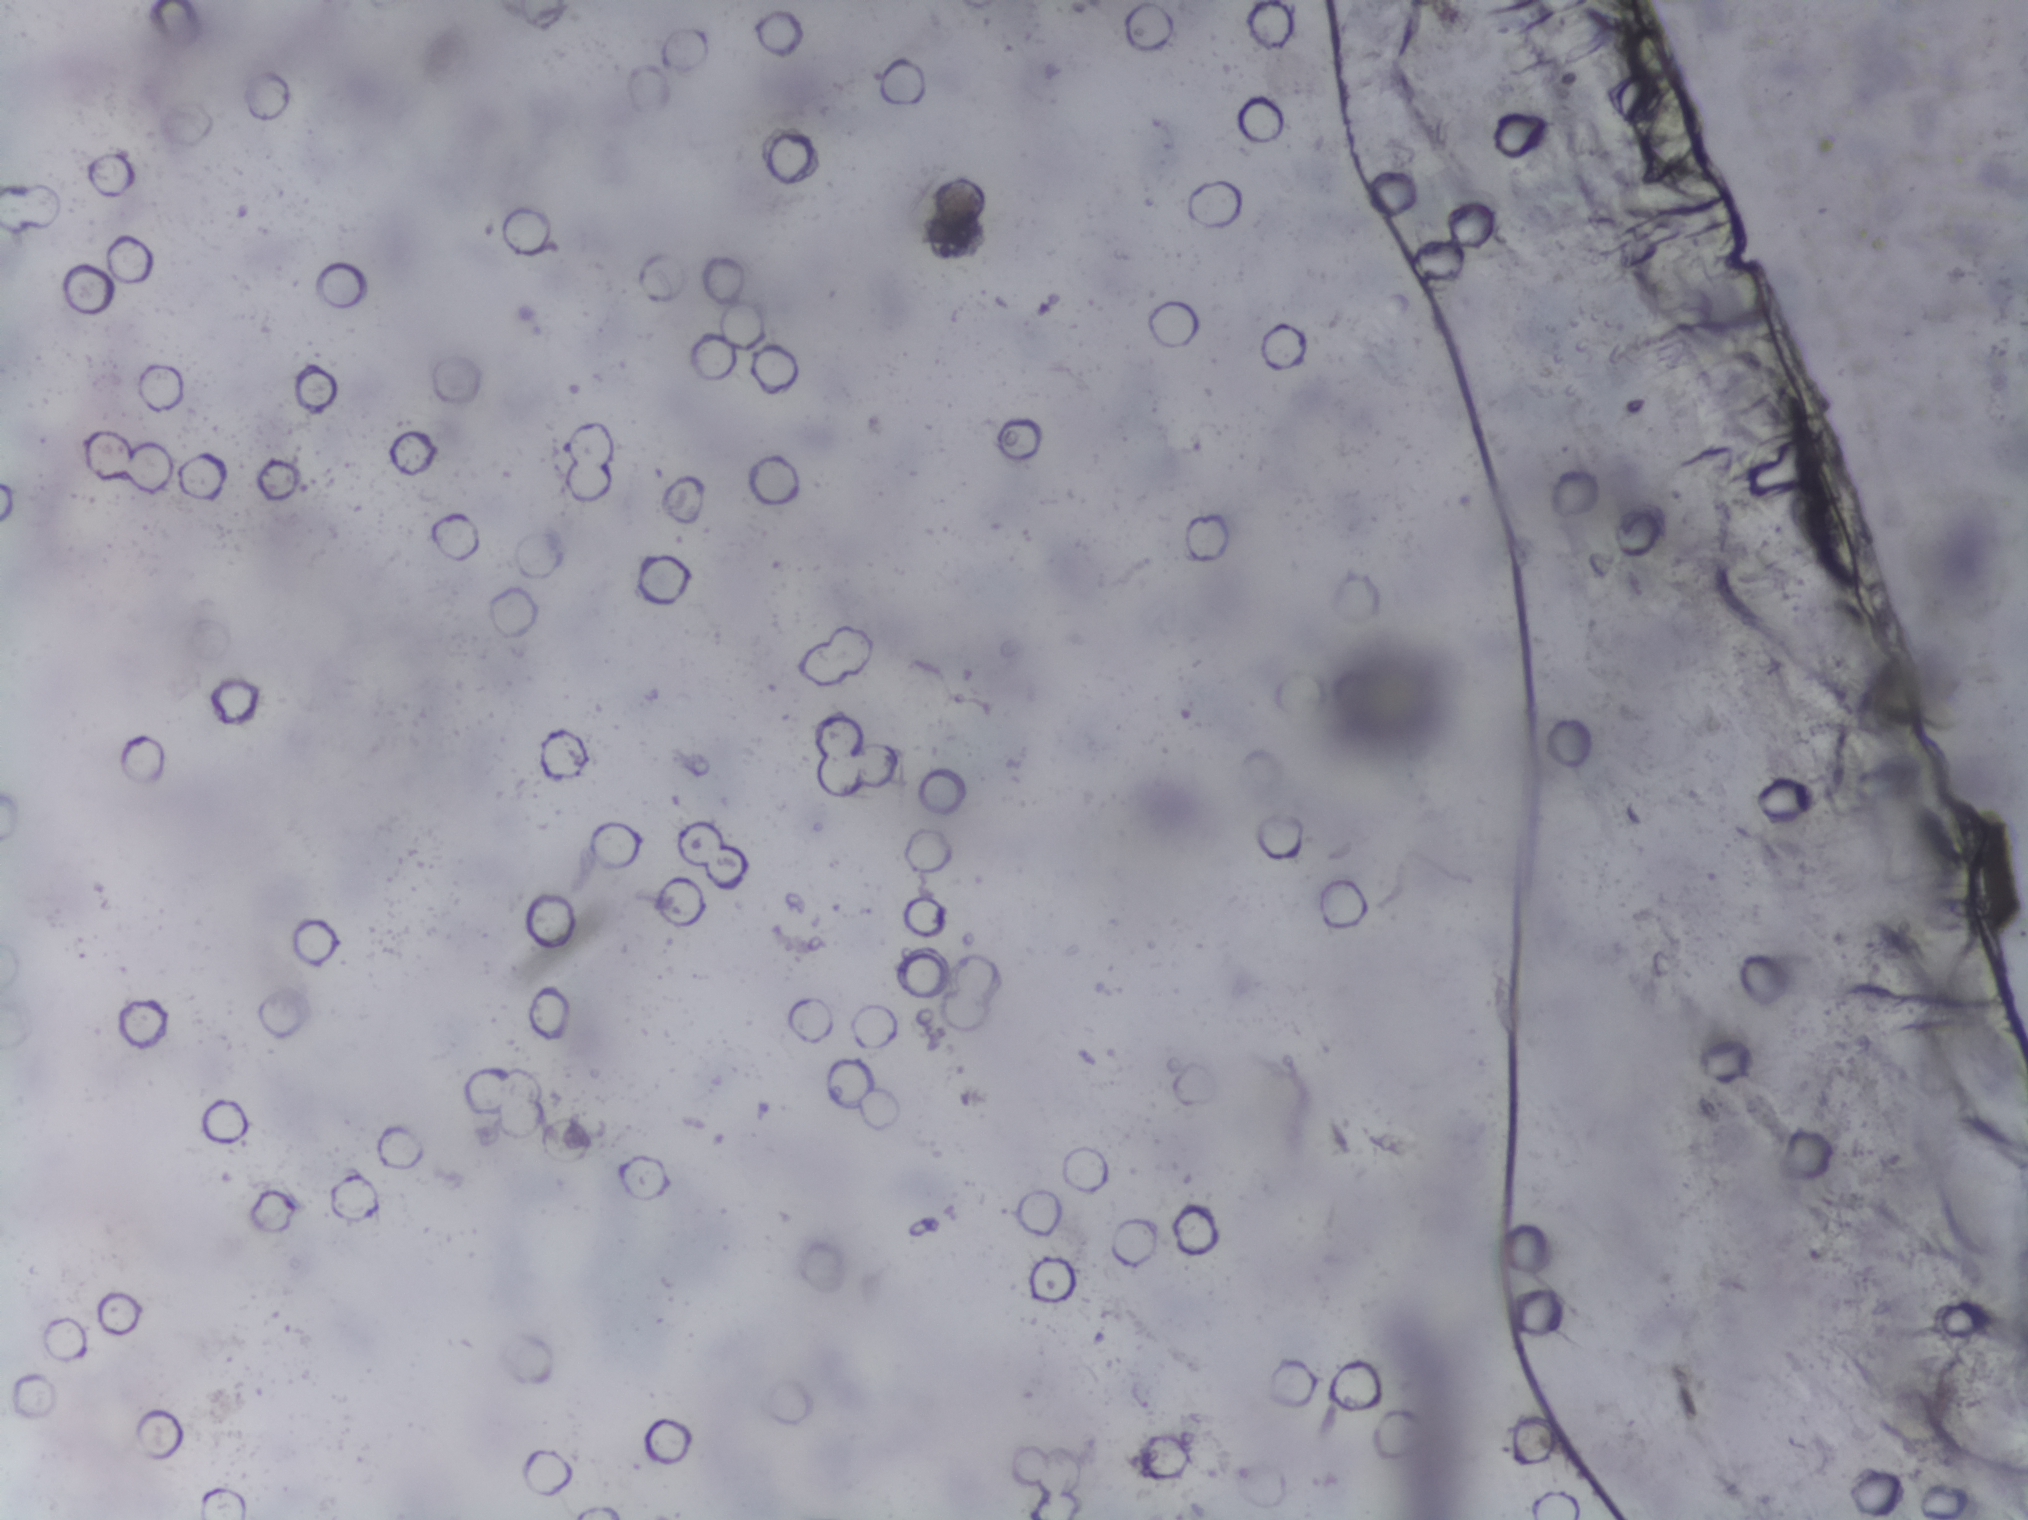
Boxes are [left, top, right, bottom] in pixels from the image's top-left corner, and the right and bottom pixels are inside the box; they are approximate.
The expert annotation marks no Schistosoma egg in this field of view.
Urine filtration membrane under a 4× objective, photographed by an automated digital microscope. The field of view is about 1.5 mm × 1.1 mm.